Urine filter membrane photographed through a 4× microscope objective. Field of view: about 1.5 mm wide and 1.1 mm high.
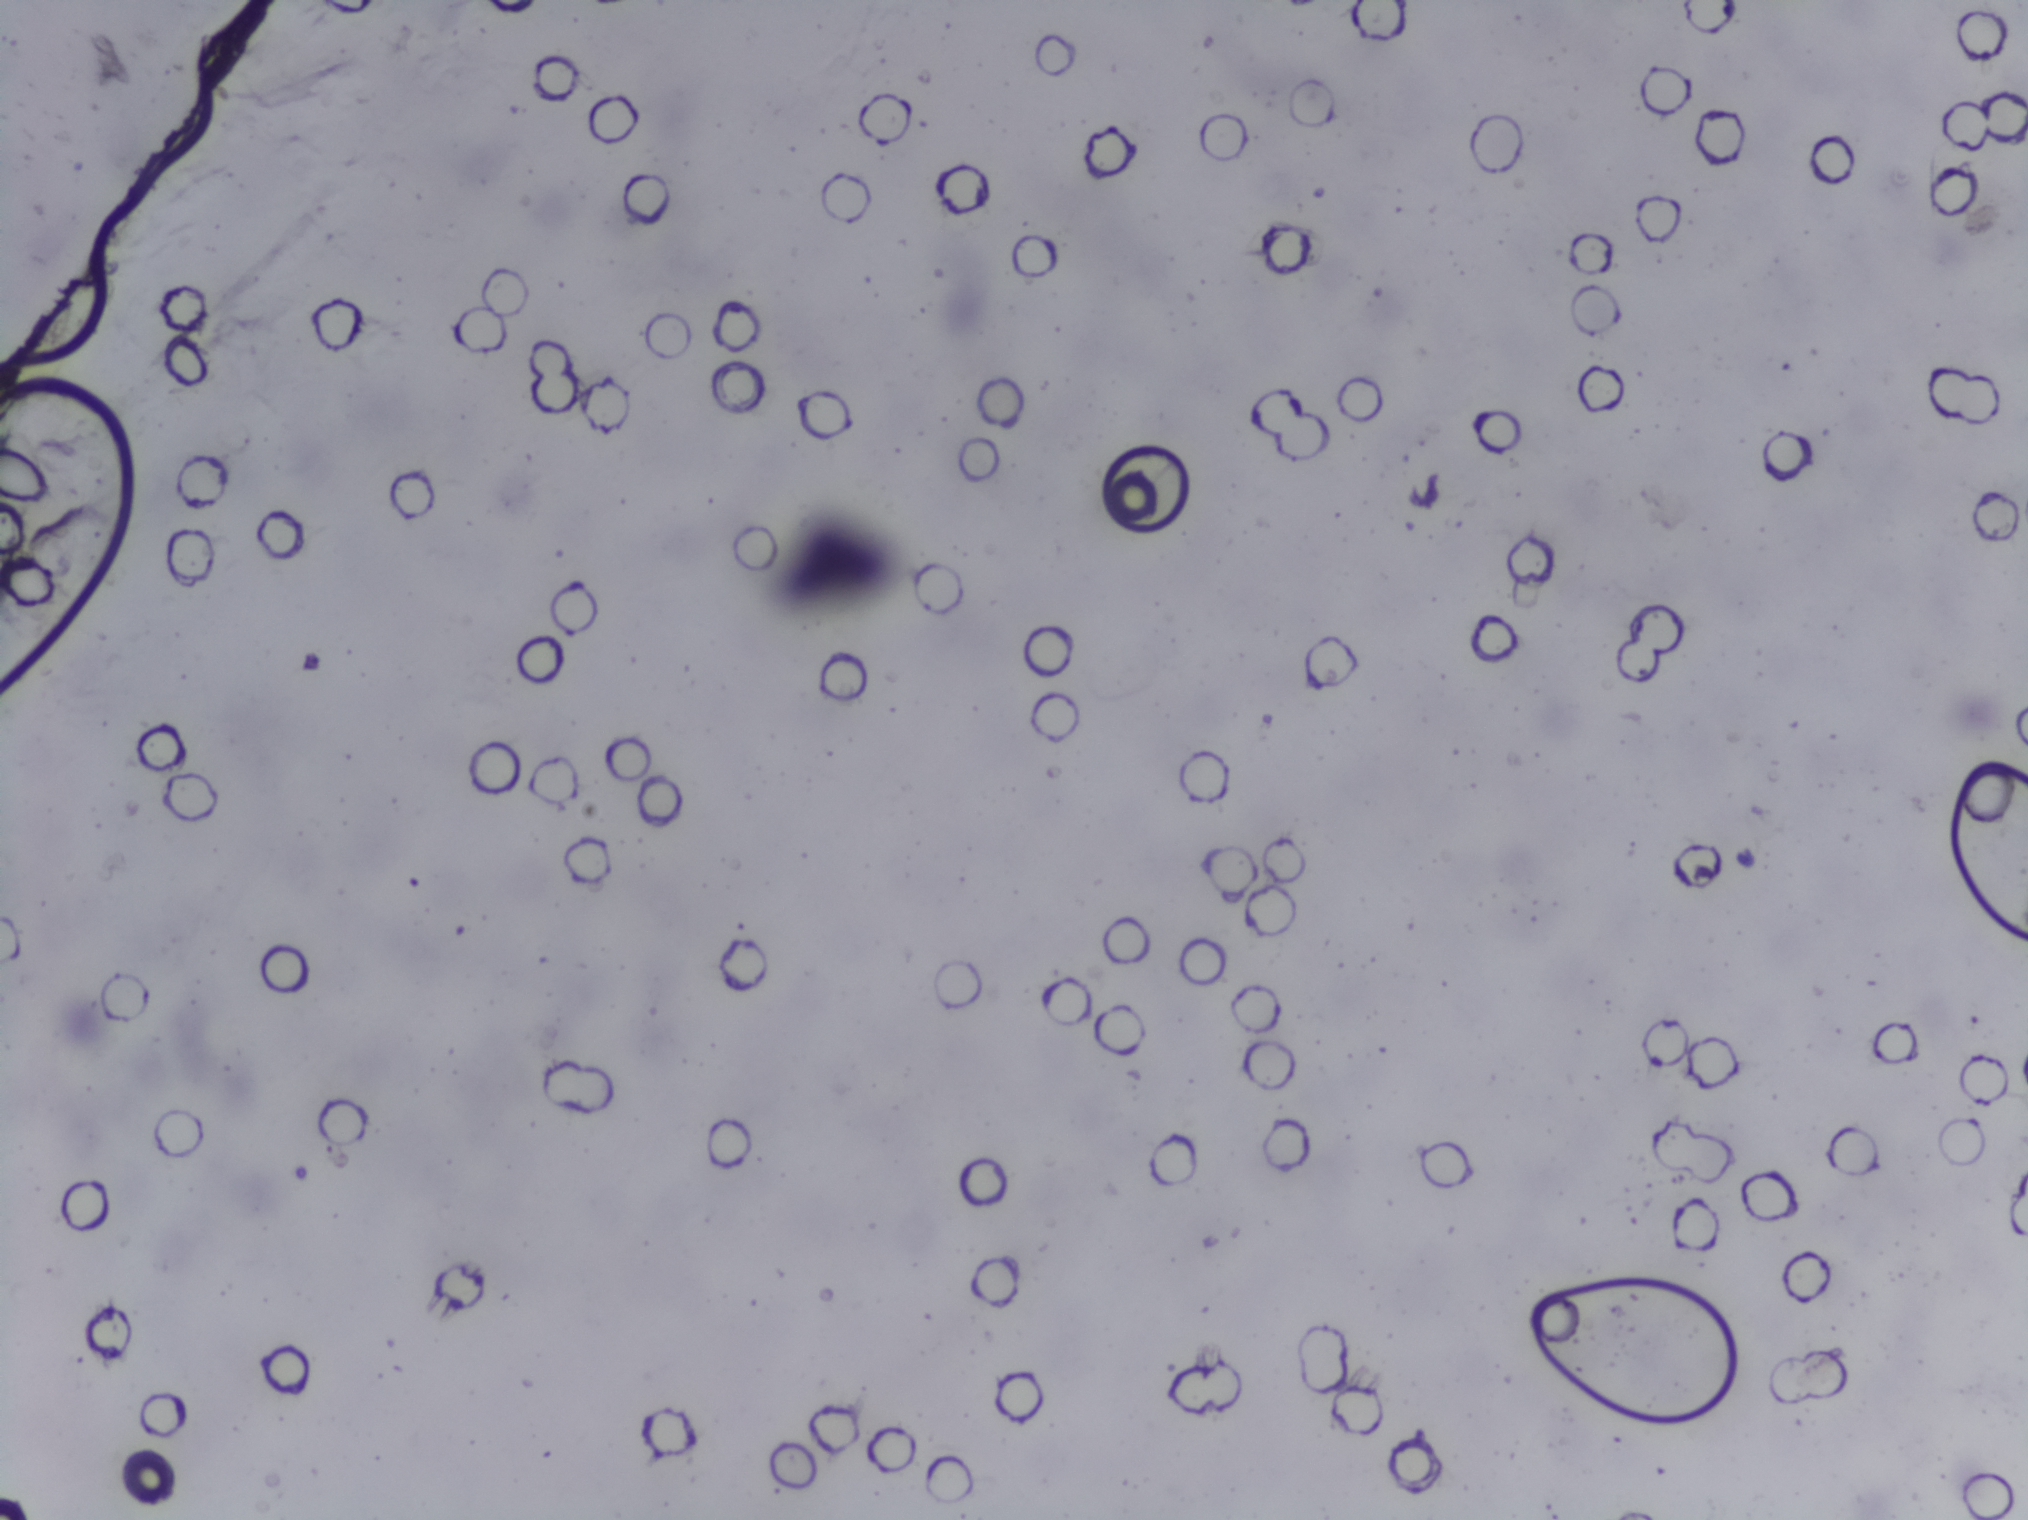
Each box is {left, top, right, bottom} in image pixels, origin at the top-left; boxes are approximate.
The expert annotation outlines no Schistosoma egg in this image.